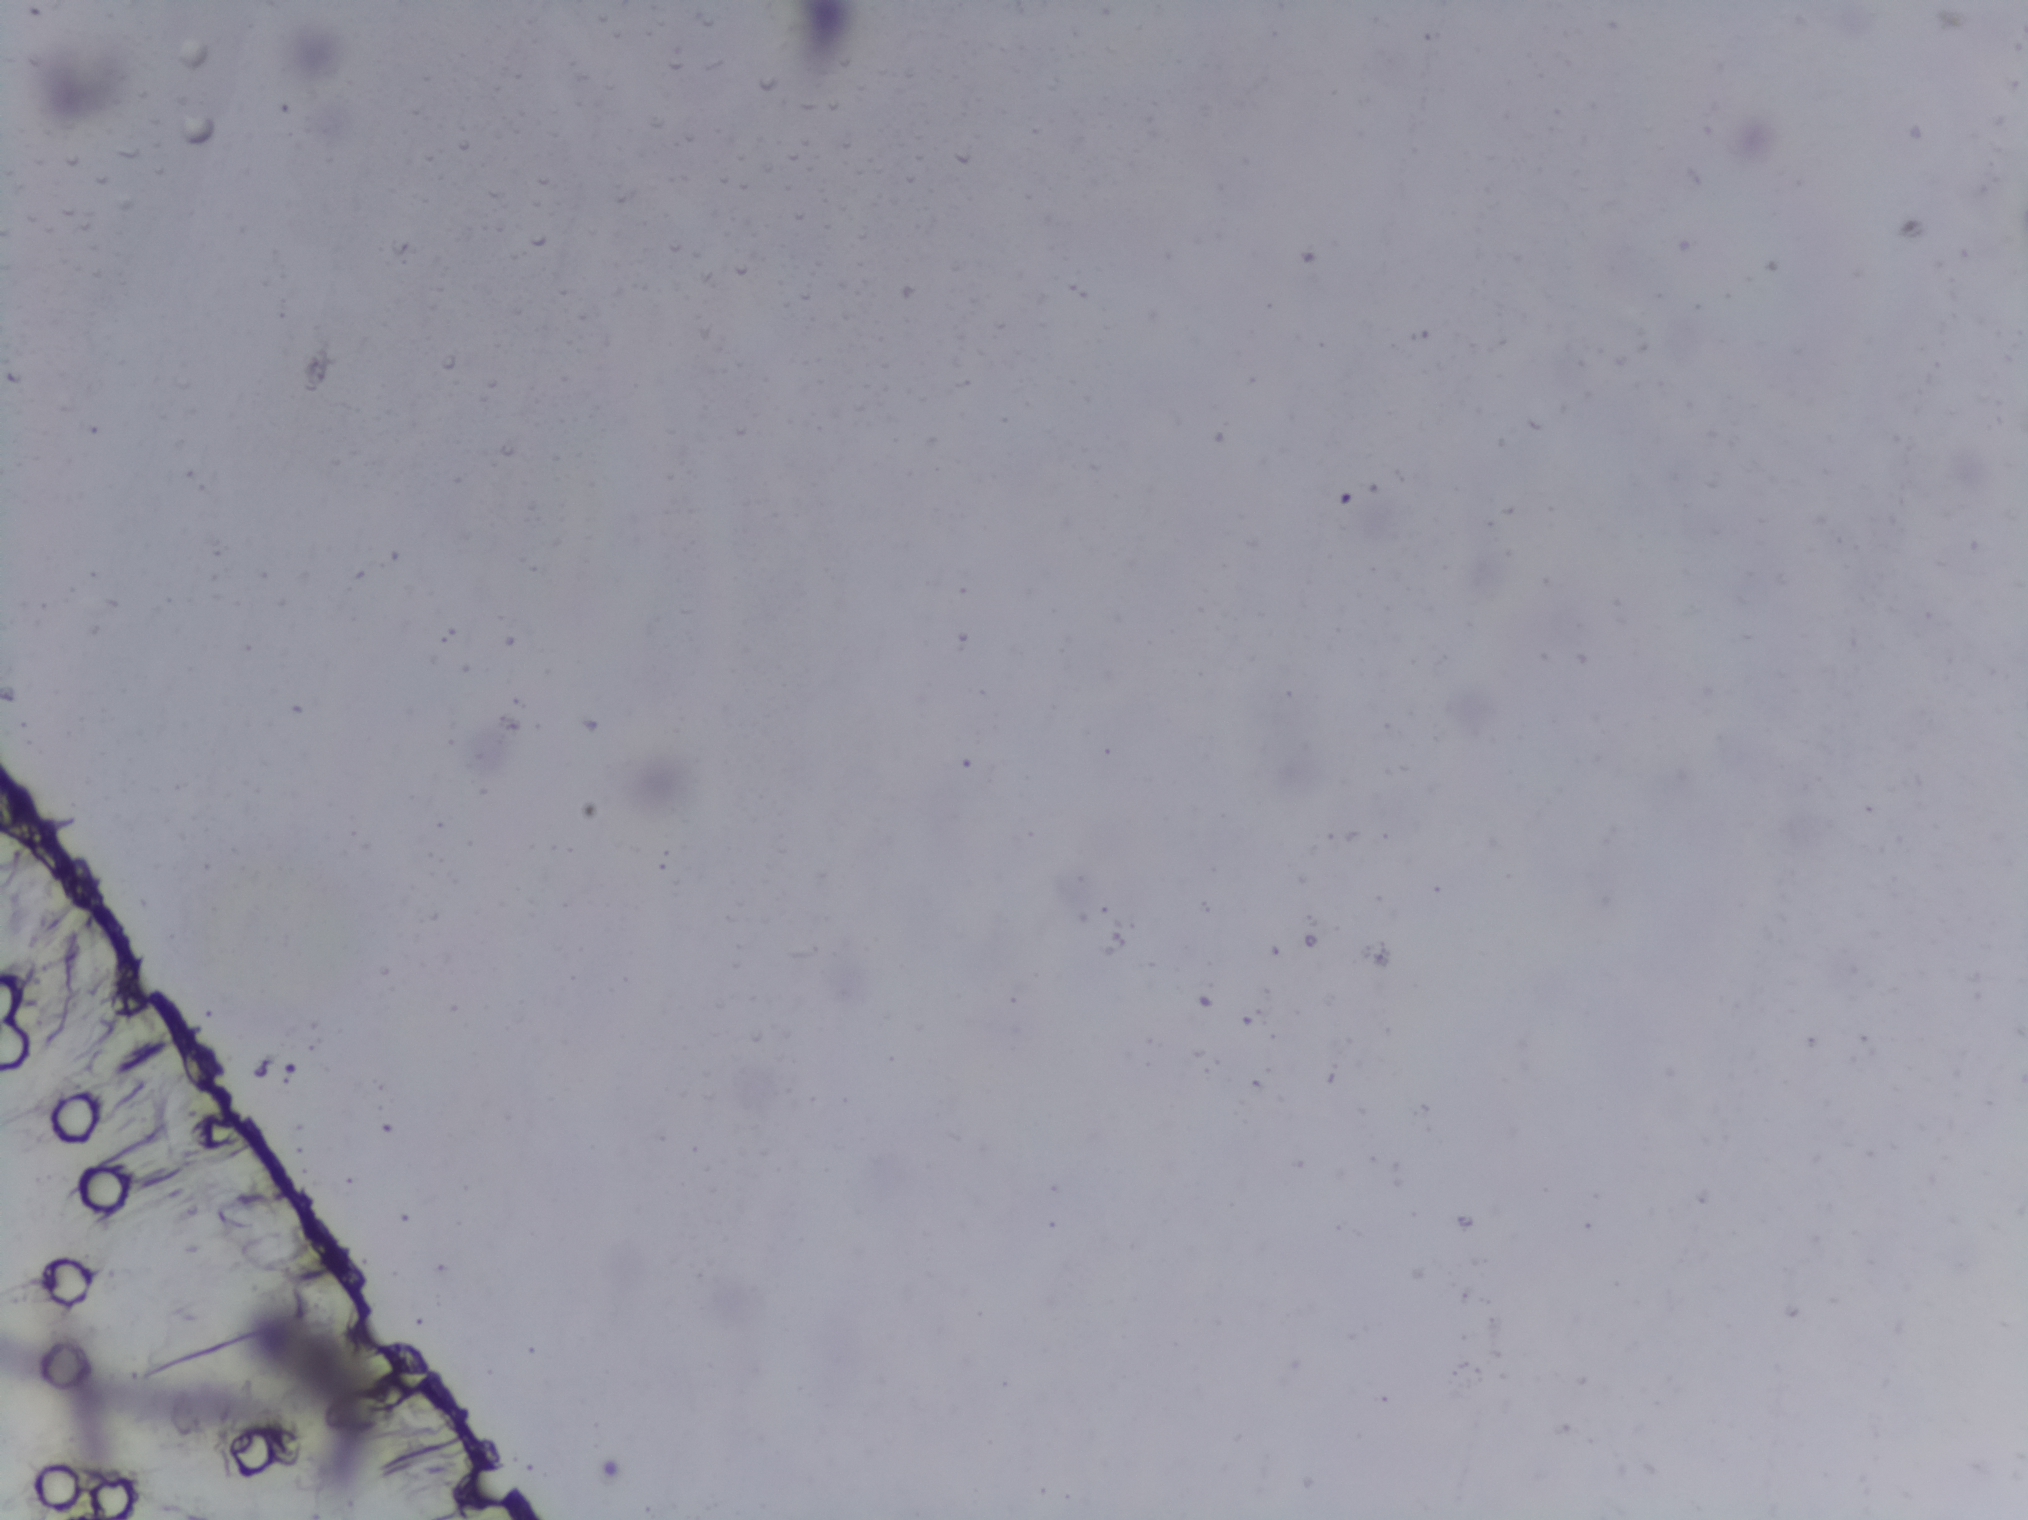
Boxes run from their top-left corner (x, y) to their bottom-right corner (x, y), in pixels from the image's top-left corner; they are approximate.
Schistosoma eggs: none outlined.
One field of view of a urine filter membrane, 4× objective, 2028 × 1520 pixels. Field of view: about 1.5 mm wide and 1.1 mm high.